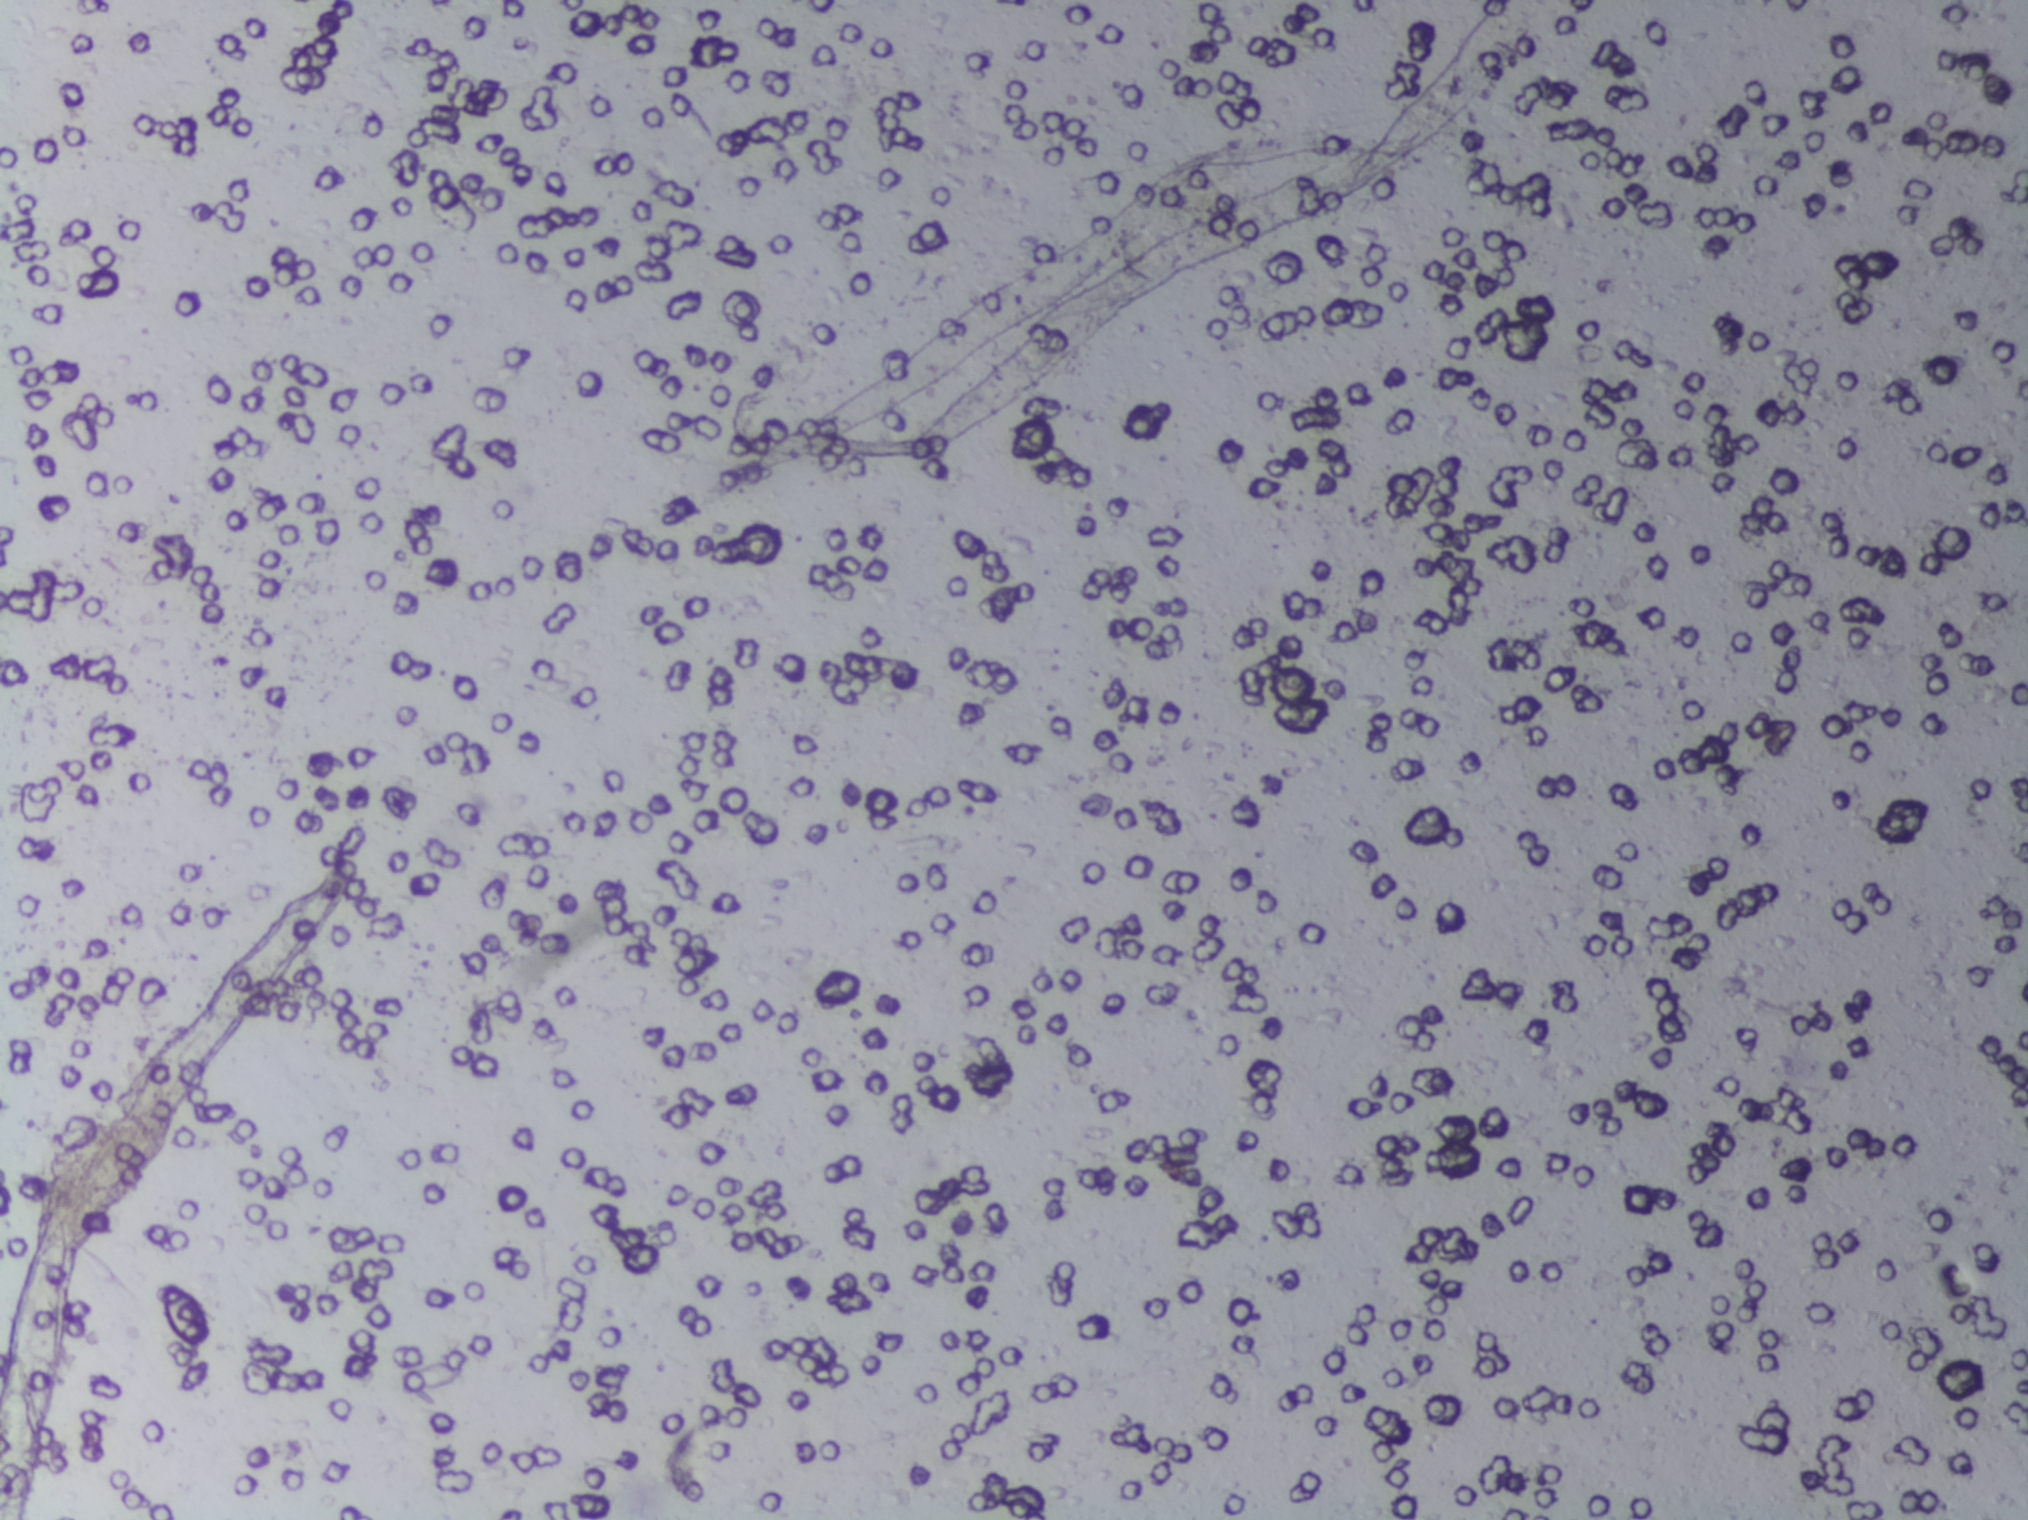
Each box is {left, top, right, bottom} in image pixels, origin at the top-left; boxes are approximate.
The expert annotation marks no Schistosoma egg in this field of view.
One field of view of a urine filter membrane, 4× objective, 2028 × 1520 pixels. The field of view is about 1.5 mm × 1.1 mm.